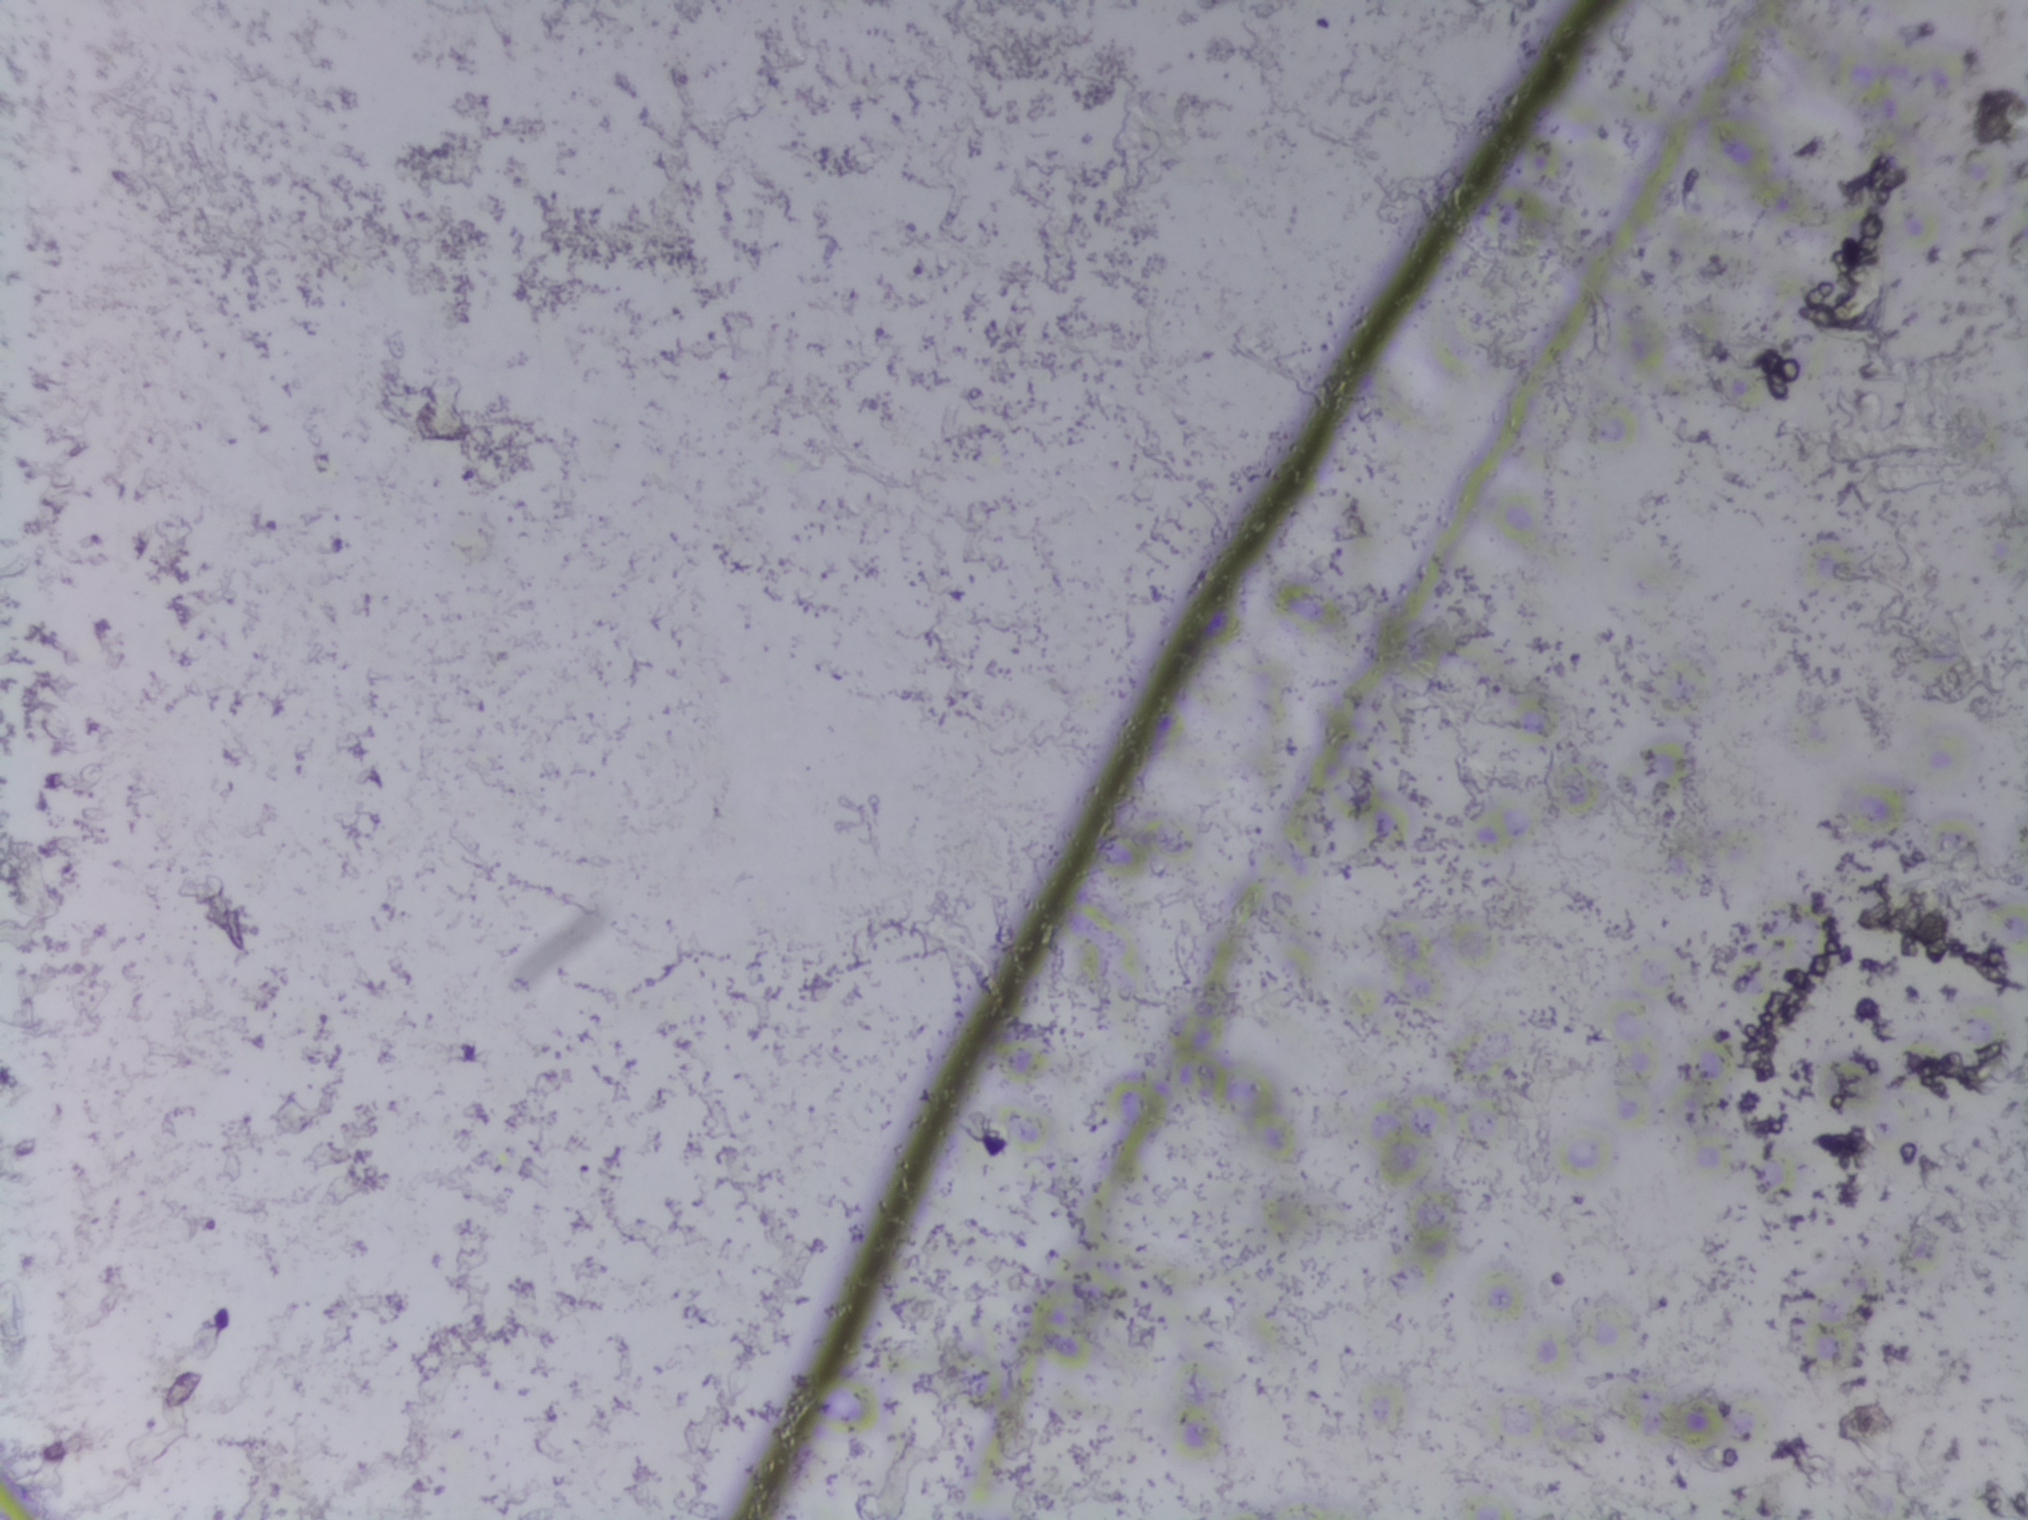
Photomicrograph of a urine filtration membrane, 4× objective. The field of view is about 1.5 mm × 1.1 mm.
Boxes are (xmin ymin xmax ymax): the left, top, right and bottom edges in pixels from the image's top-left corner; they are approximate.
No Schistosoma egg is outlined in this image's expert annotation.